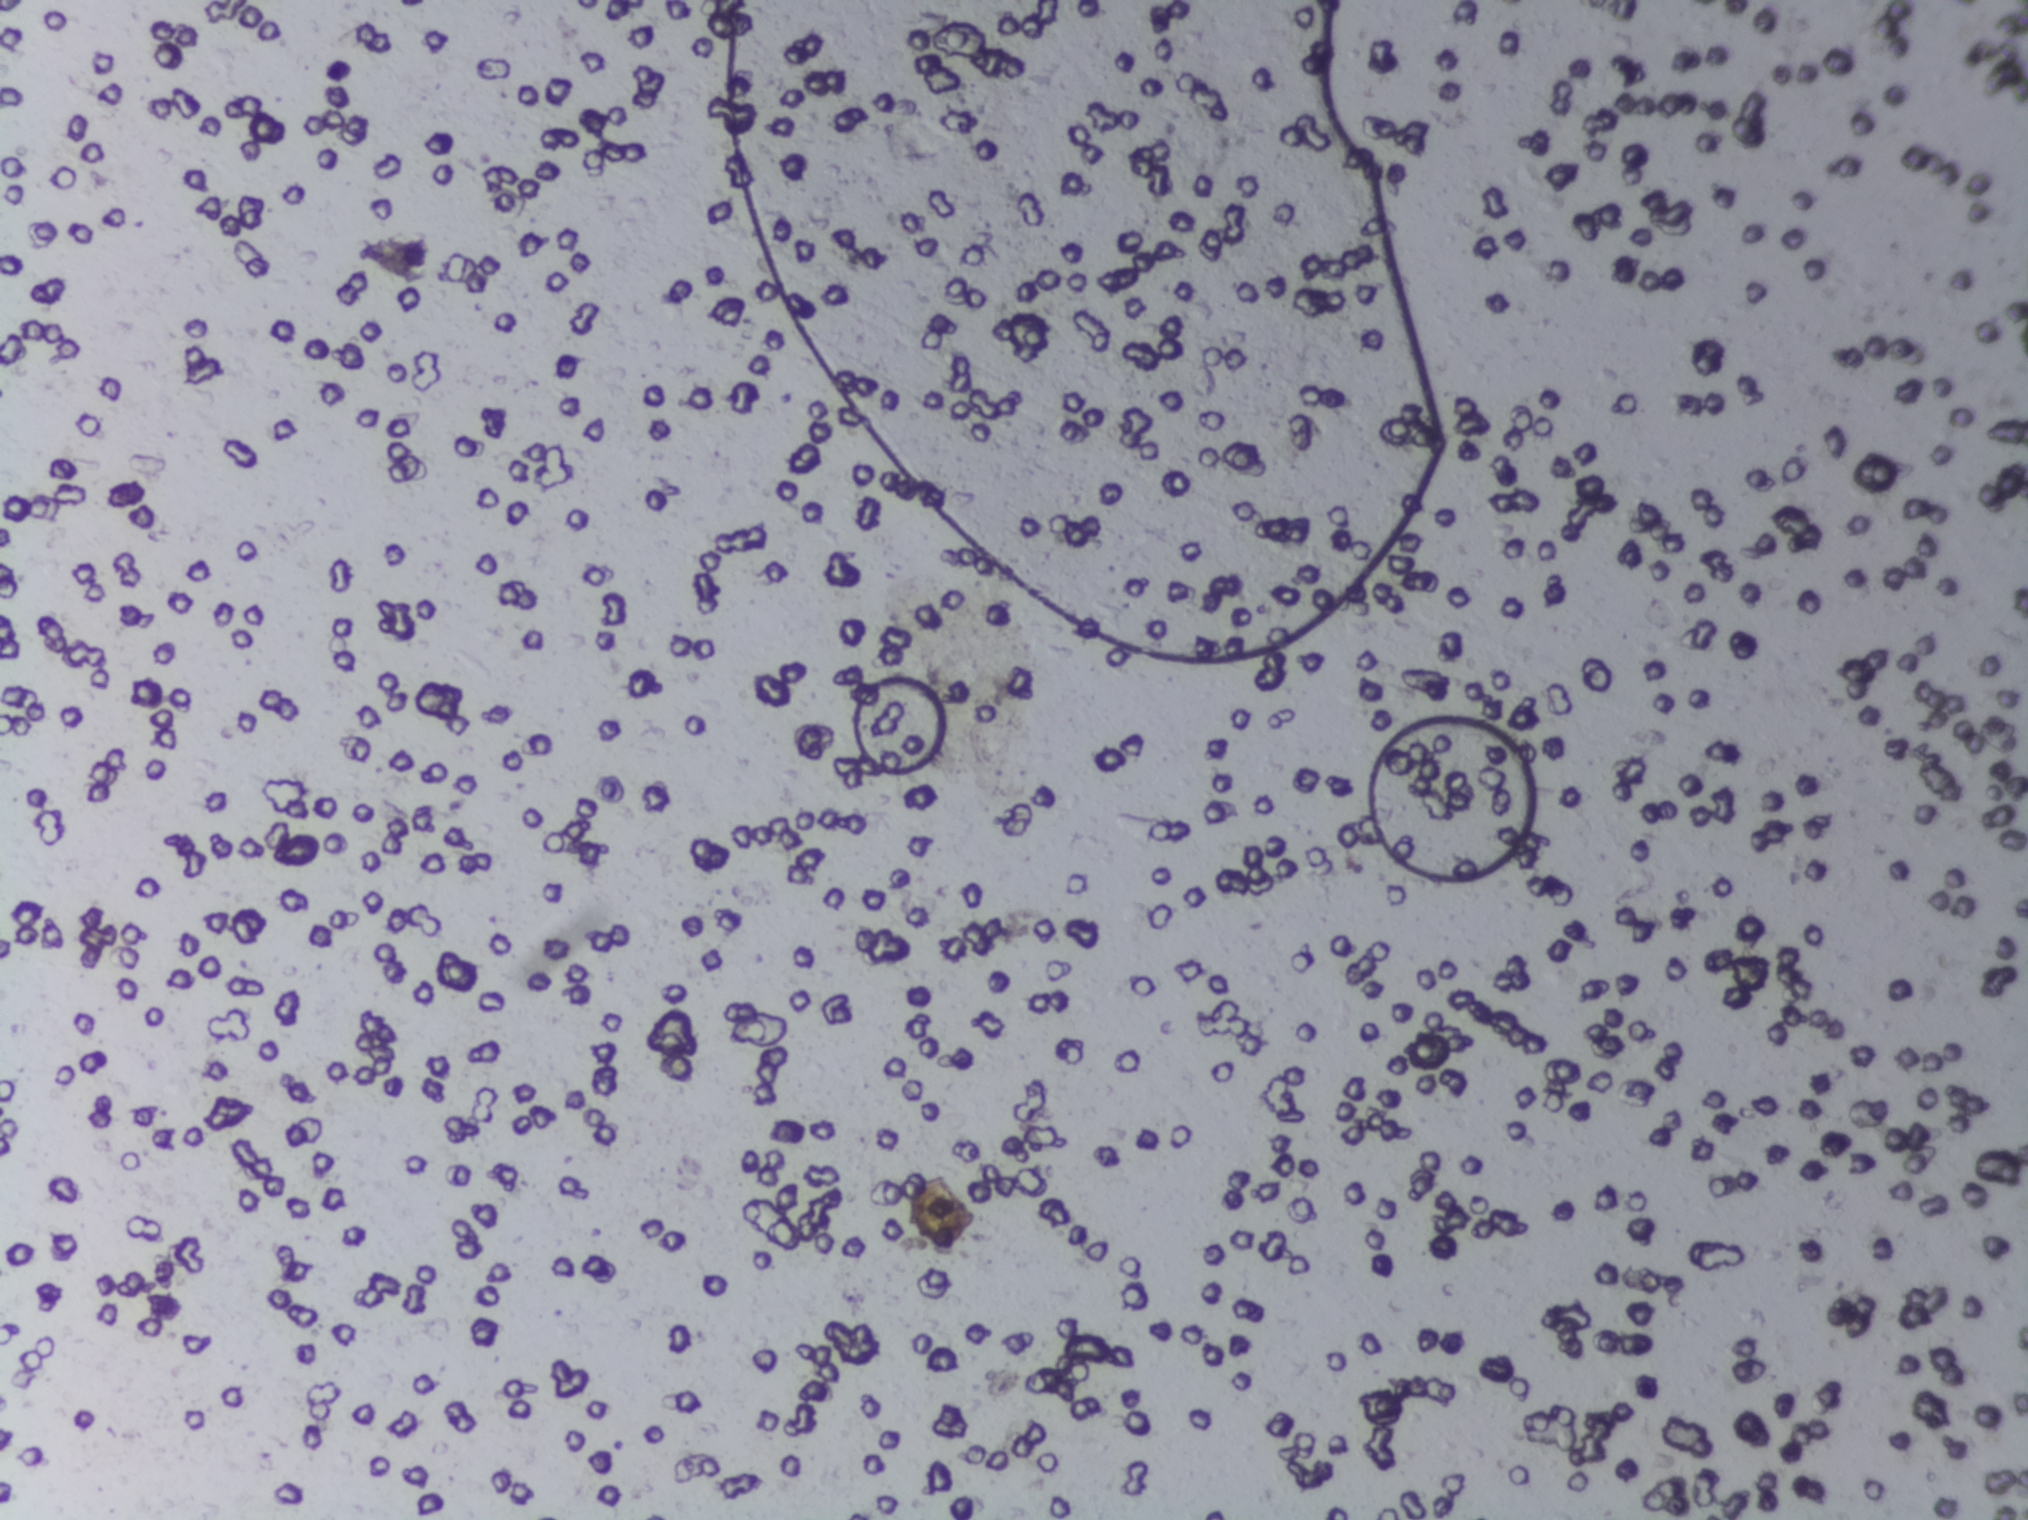
Urine filtration membrane under a 4× objective, photographed by an automated digital microscope.
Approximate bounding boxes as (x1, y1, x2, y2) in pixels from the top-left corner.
No Schistosoma egg is outlined in this image's expert annotation.